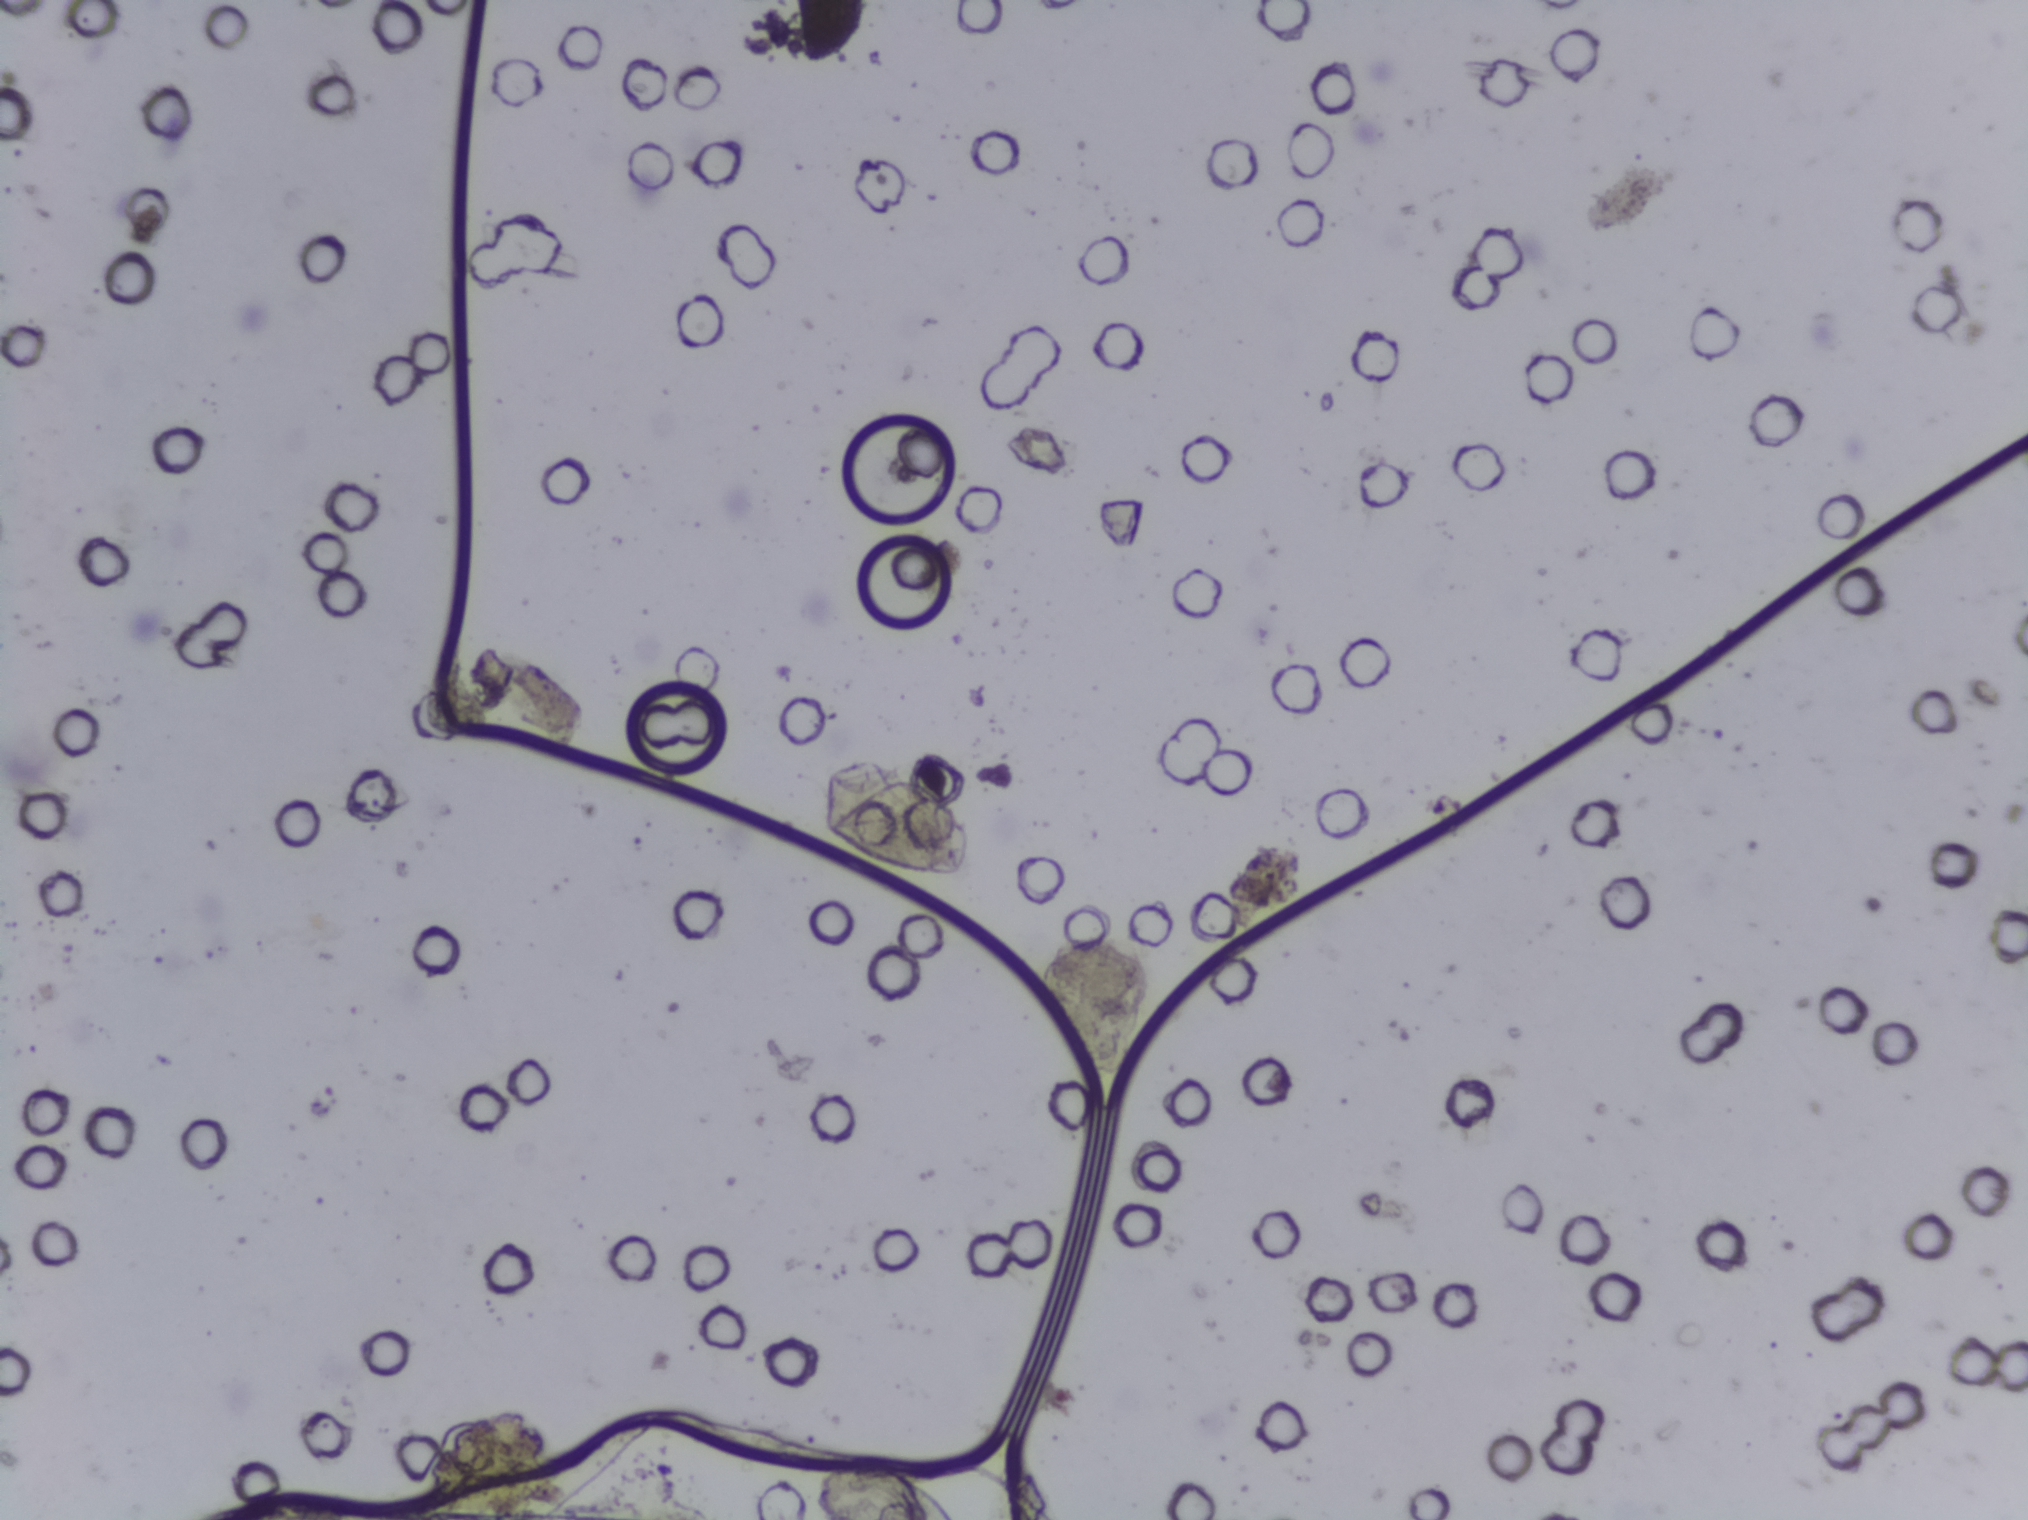
One field of view of a urine filter membrane, 4× objective, 2028 × 1520 pixels.
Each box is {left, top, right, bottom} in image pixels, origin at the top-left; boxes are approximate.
Findings: two areas outlined as Schistosoma eggs. Locations: {809, 1462, 955, 1519} (reaching the bottom edge of the frame); {819, 762, 972, 880}. Eggs that touch can end up inside the same outlined area.